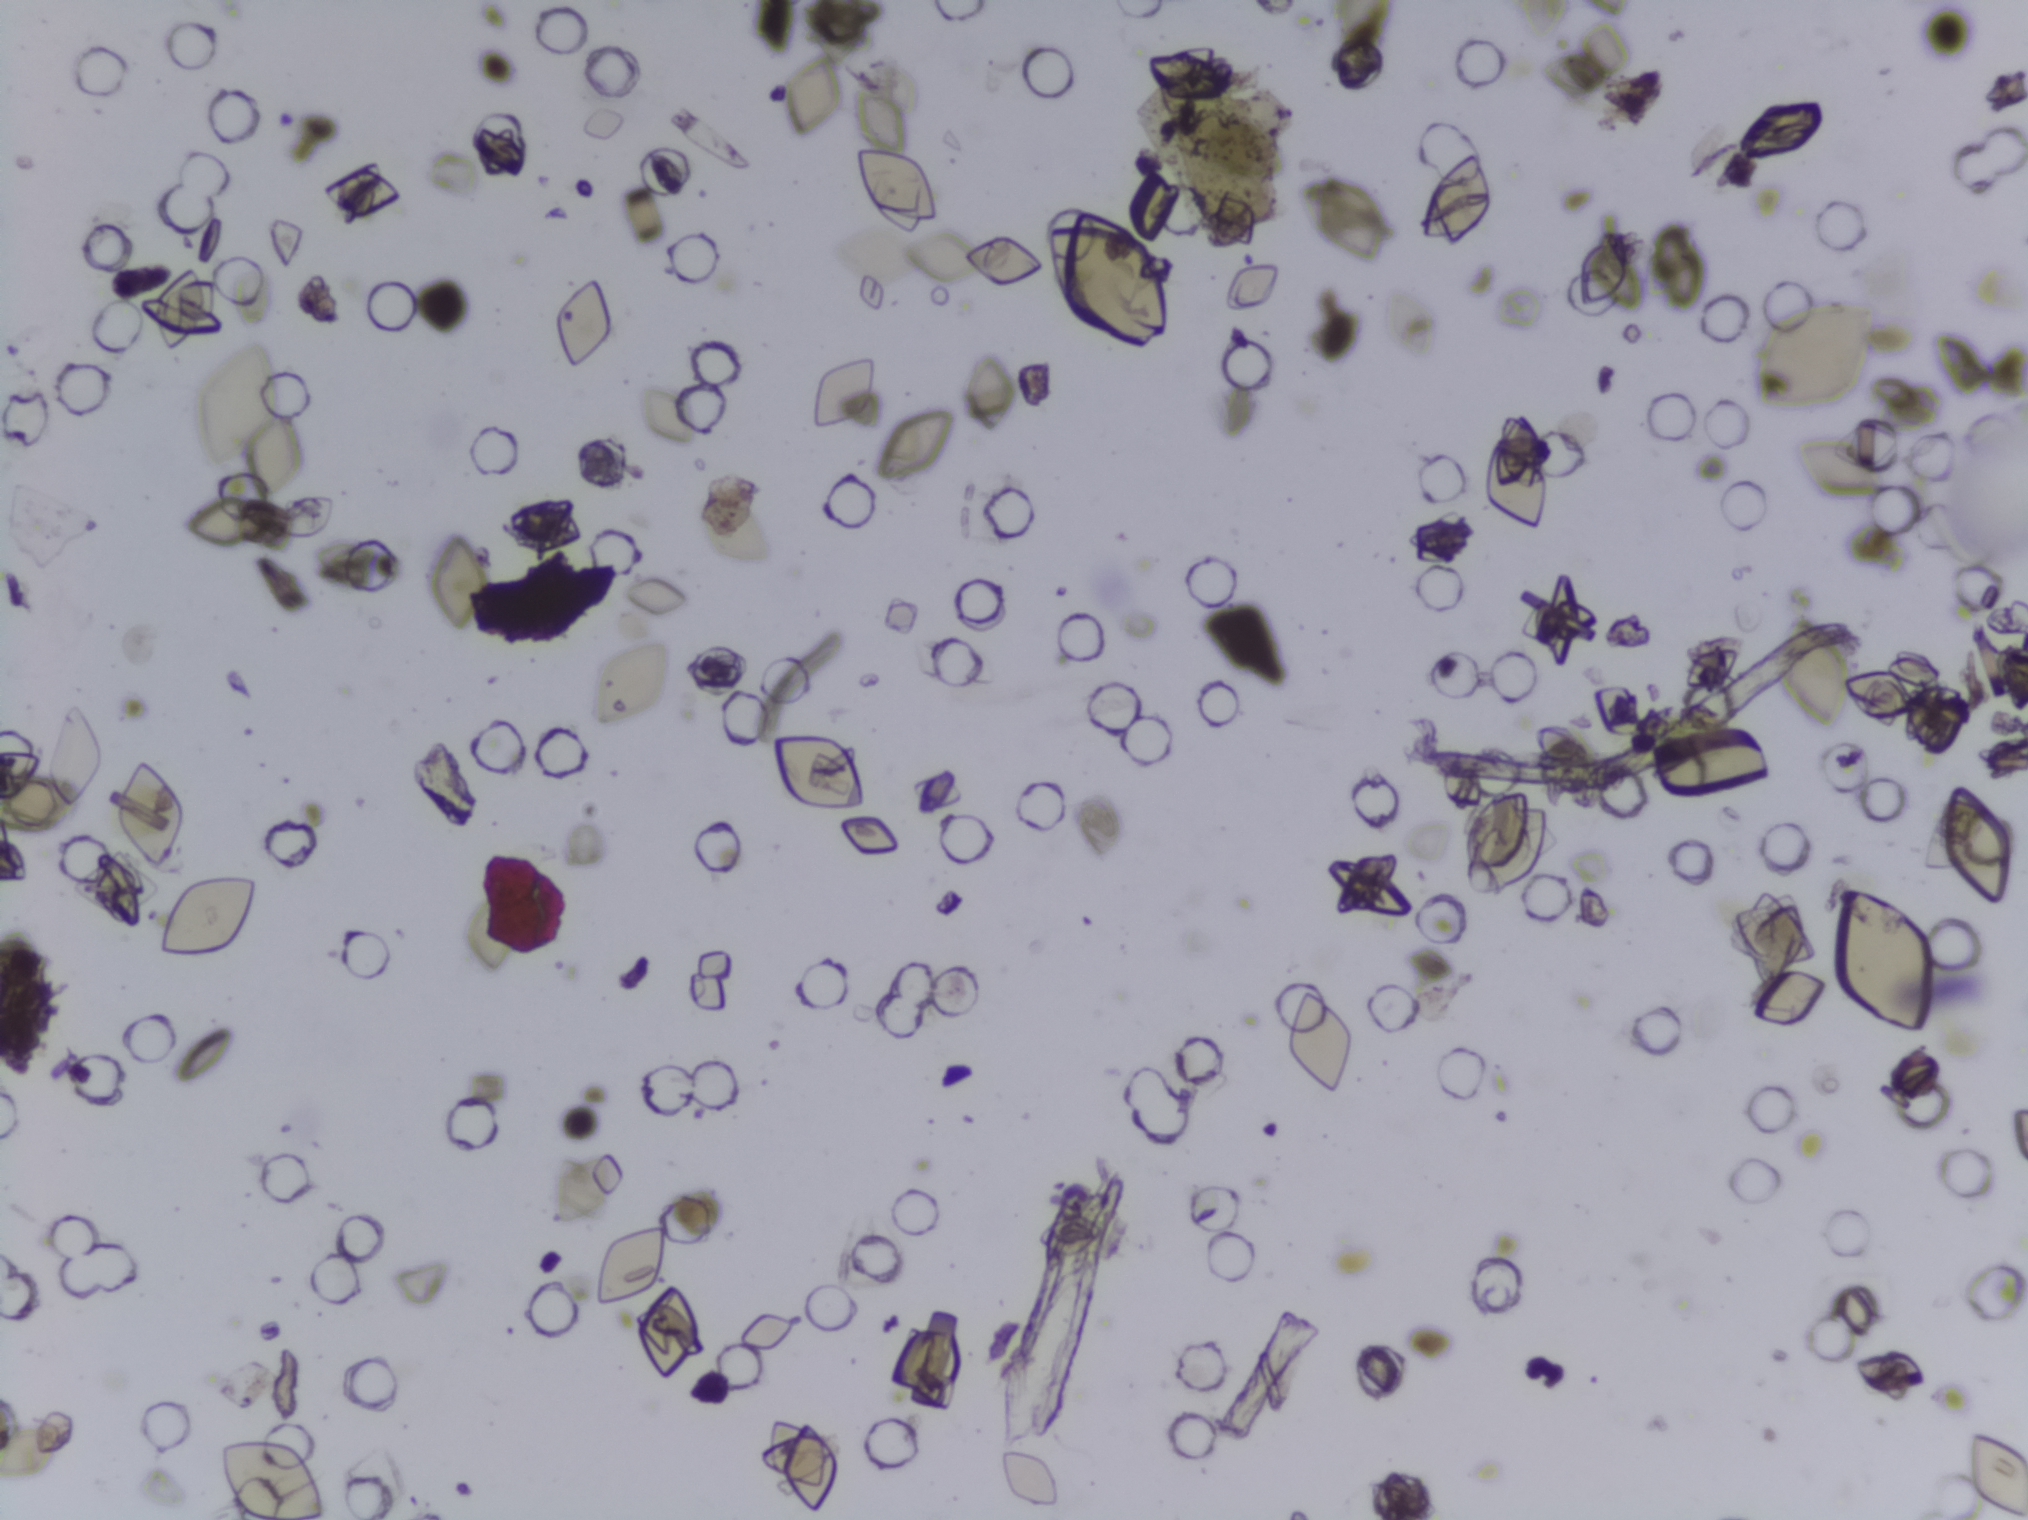
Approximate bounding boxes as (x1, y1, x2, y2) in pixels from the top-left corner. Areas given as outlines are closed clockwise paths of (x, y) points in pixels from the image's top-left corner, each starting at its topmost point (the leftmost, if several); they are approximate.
No Schistosoma egg is outlined in this image's expert annotation.
Urine filtration membrane under a 4× objective, photographed by an automated digital microscope.